Urine filter membrane photographed through a 4× microscope objective.
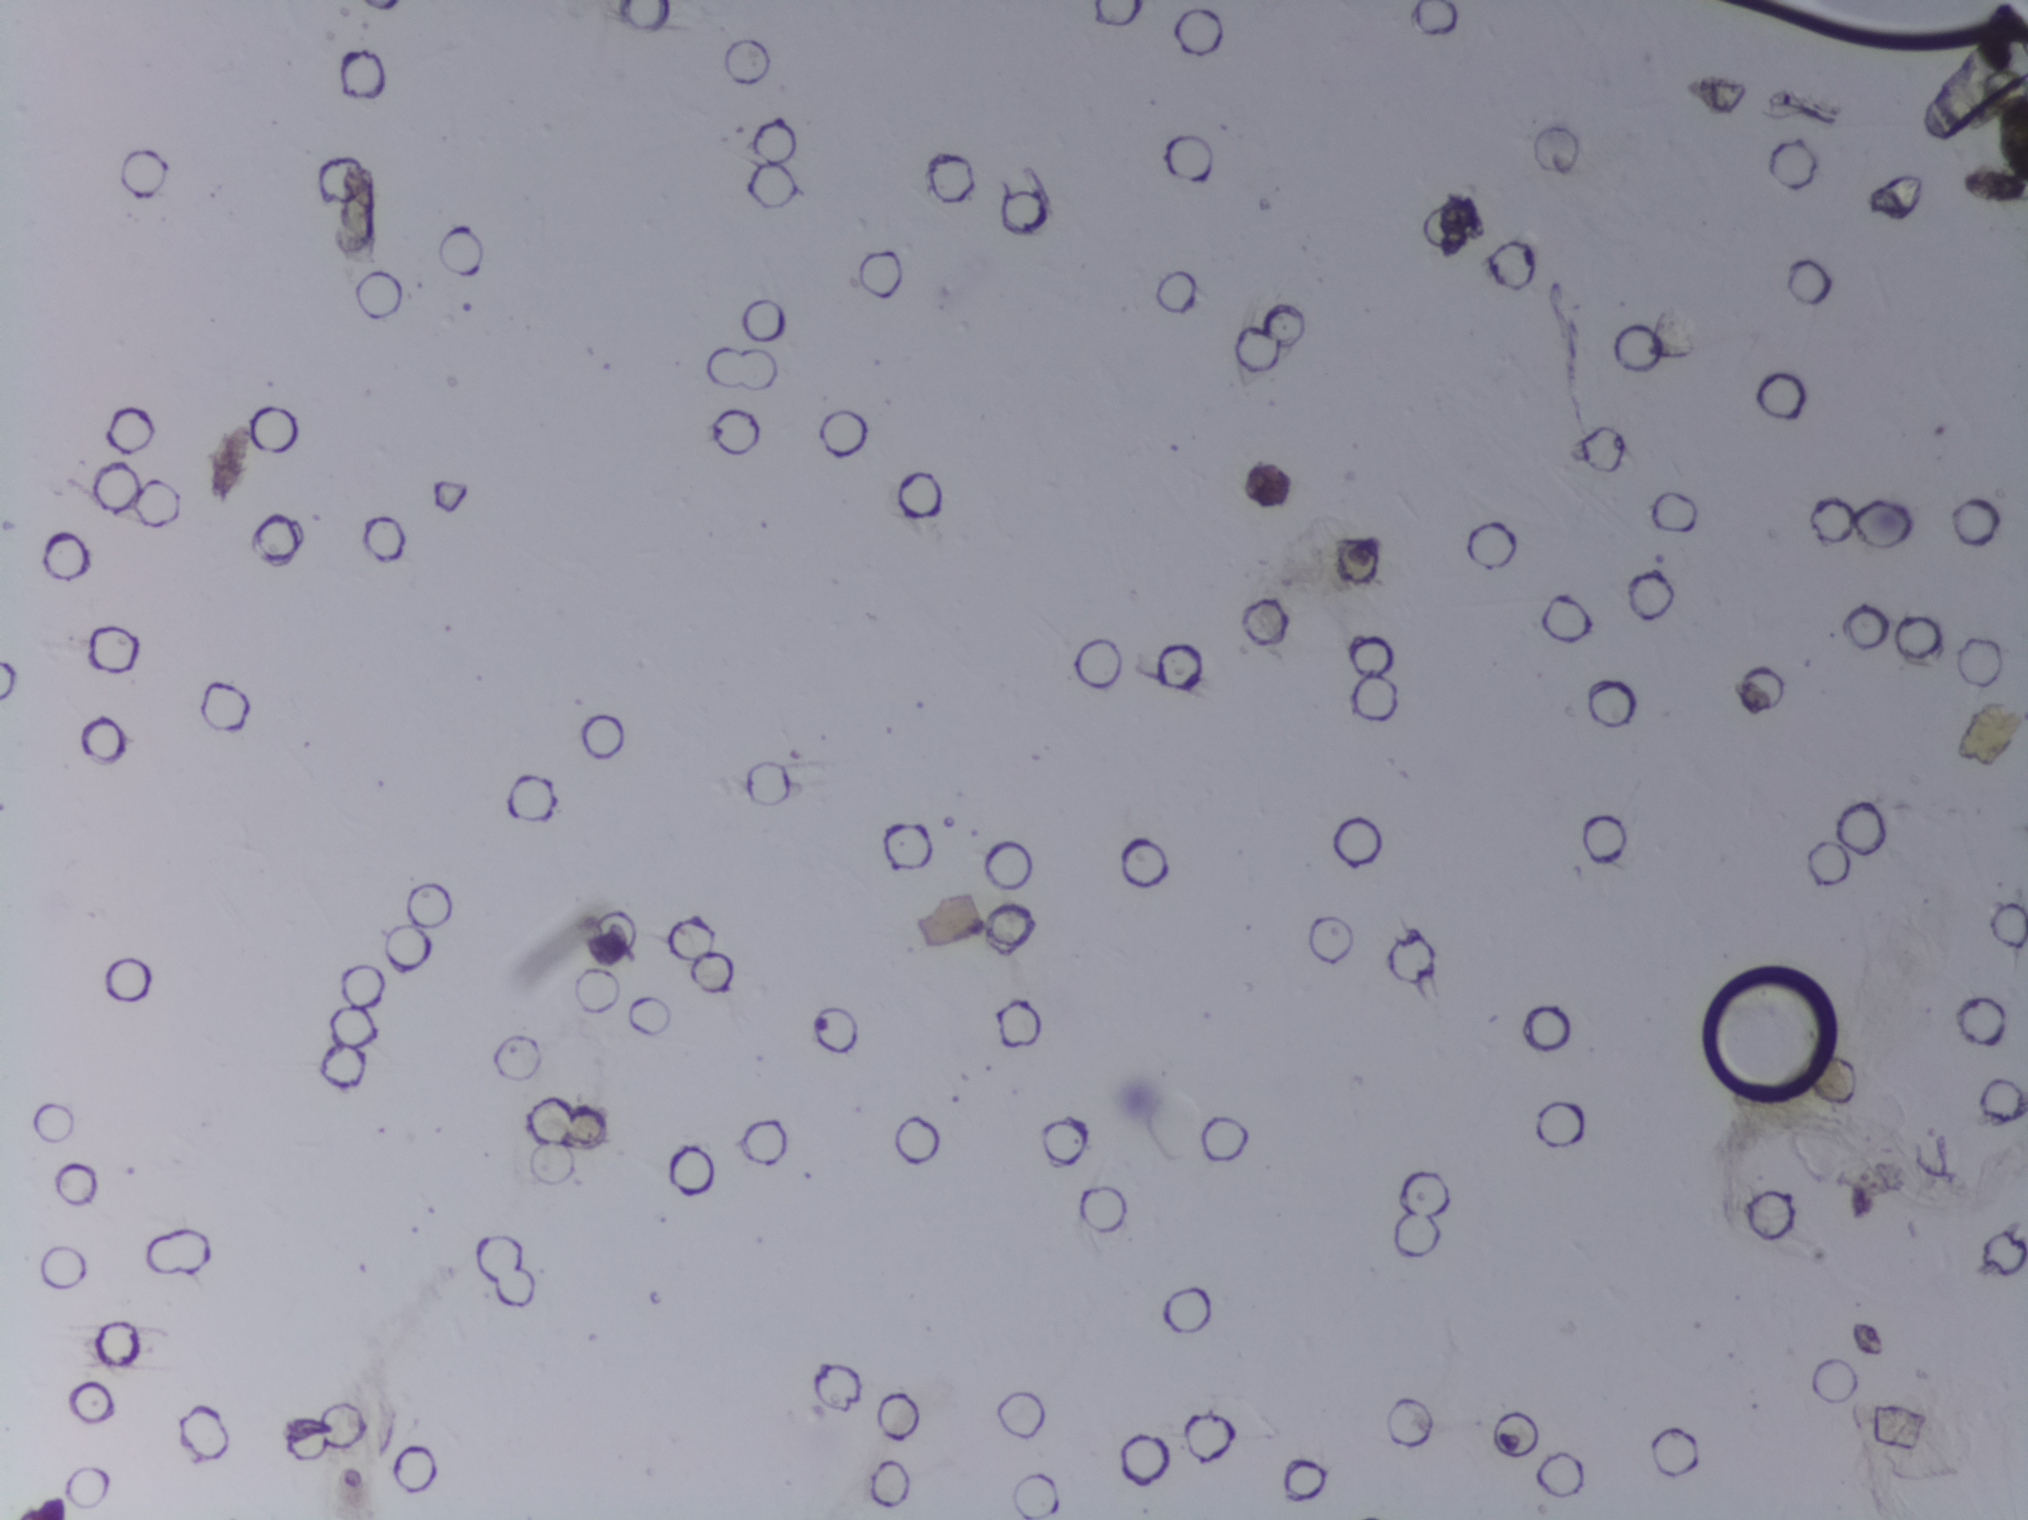
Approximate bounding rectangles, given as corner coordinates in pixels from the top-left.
The expert annotation outlines no Schistosoma egg in this image.